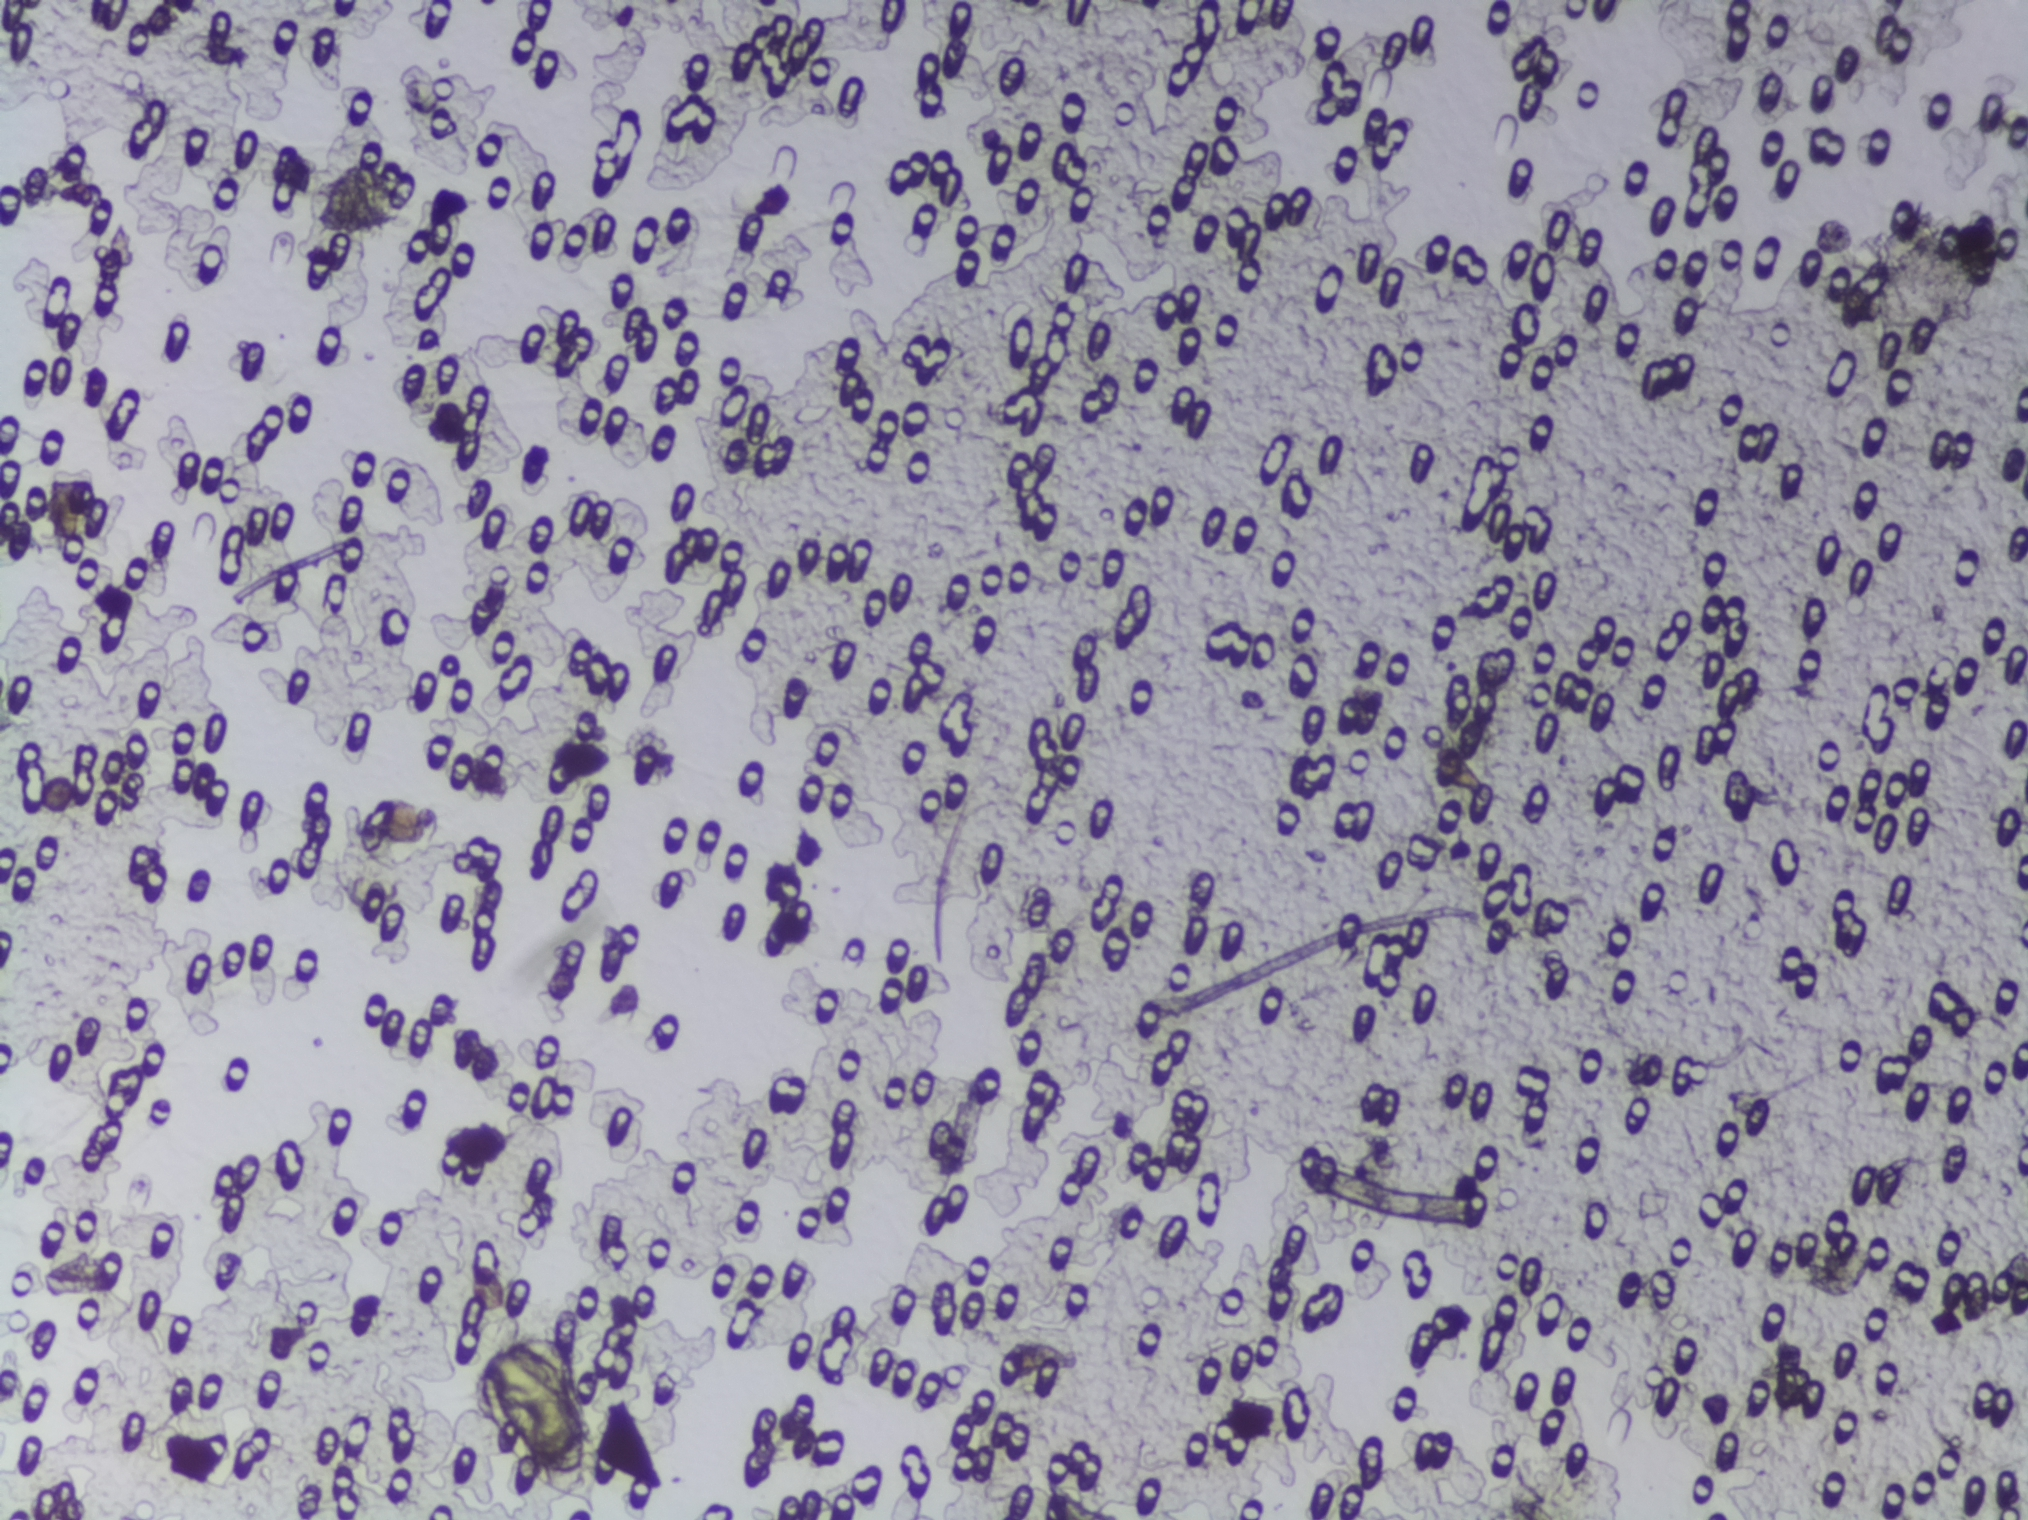
Urine filtration membrane under a 4× objective, photographed by an automated digital microscope. Field of view: about 1.5 mm wide and 1.1 mm high.
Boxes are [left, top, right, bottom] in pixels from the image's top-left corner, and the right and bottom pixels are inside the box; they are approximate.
{"schistosoma_egg_areas_xyxy_px": [[476, 1333, 596, 1514]]}
Eggs that touch can end up inside the same outlined area.